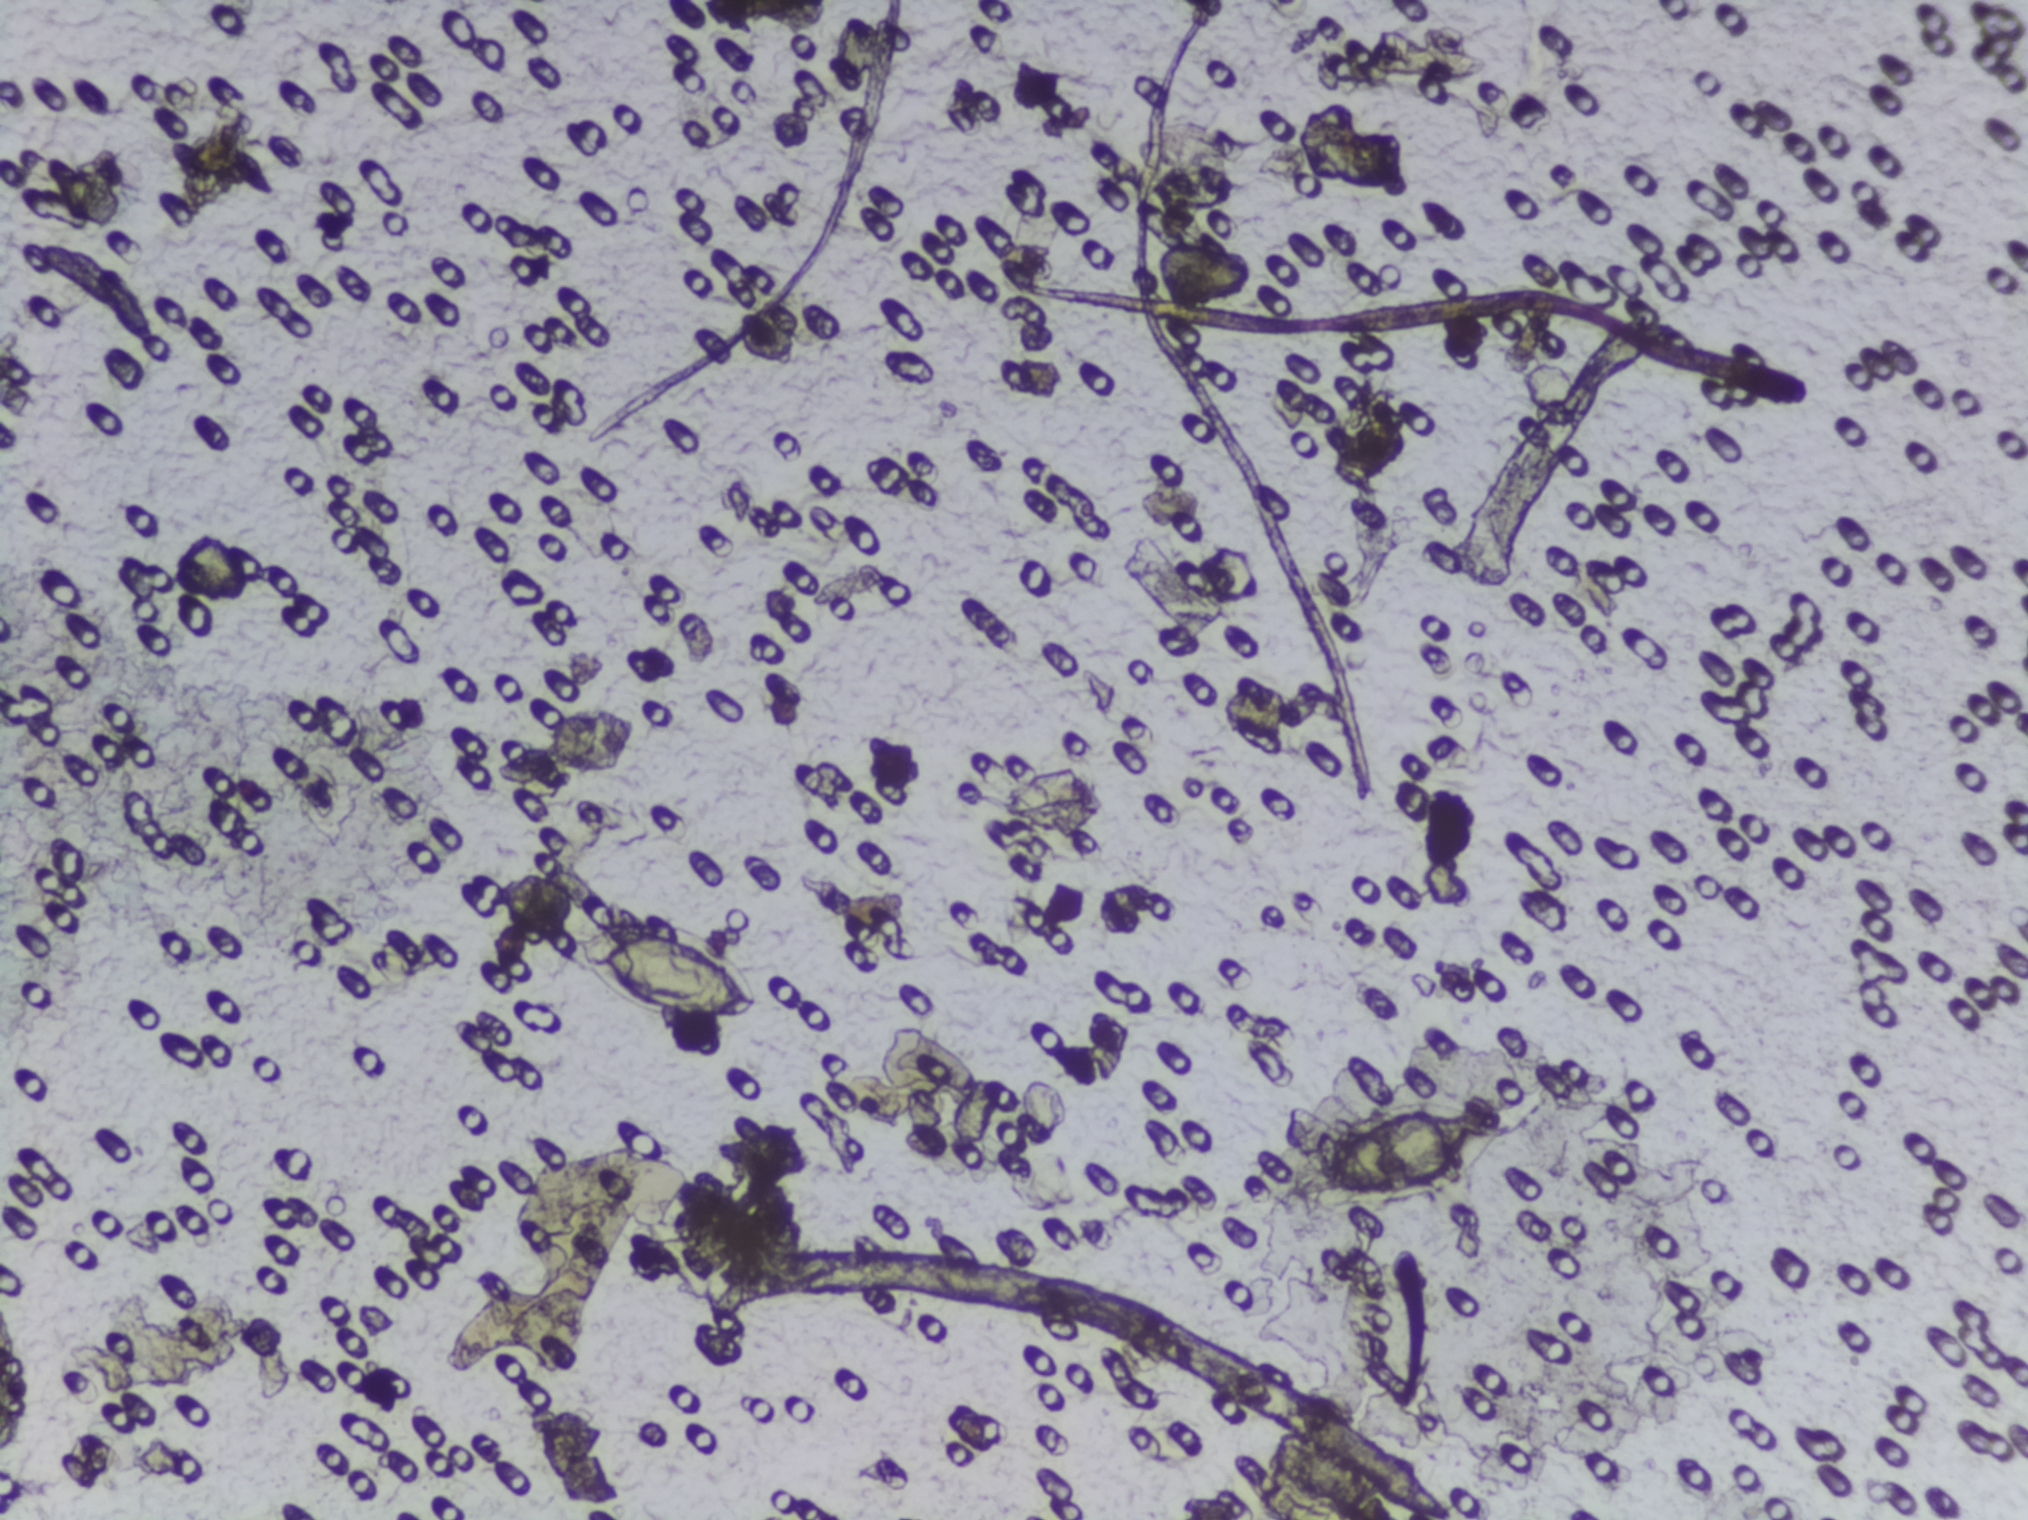
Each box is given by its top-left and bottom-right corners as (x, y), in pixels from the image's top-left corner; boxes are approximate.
Two areas of this image are outlined as Schistosoma eggs, from left to right: top-left (554, 912), bottom-right (767, 1025) and top-left (1290, 1094), bottom-right (1498, 1200). An outlined area can hold more than one egg.
One field of view of a urine filter membrane, 4× objective, 2028 × 1520 pixels.